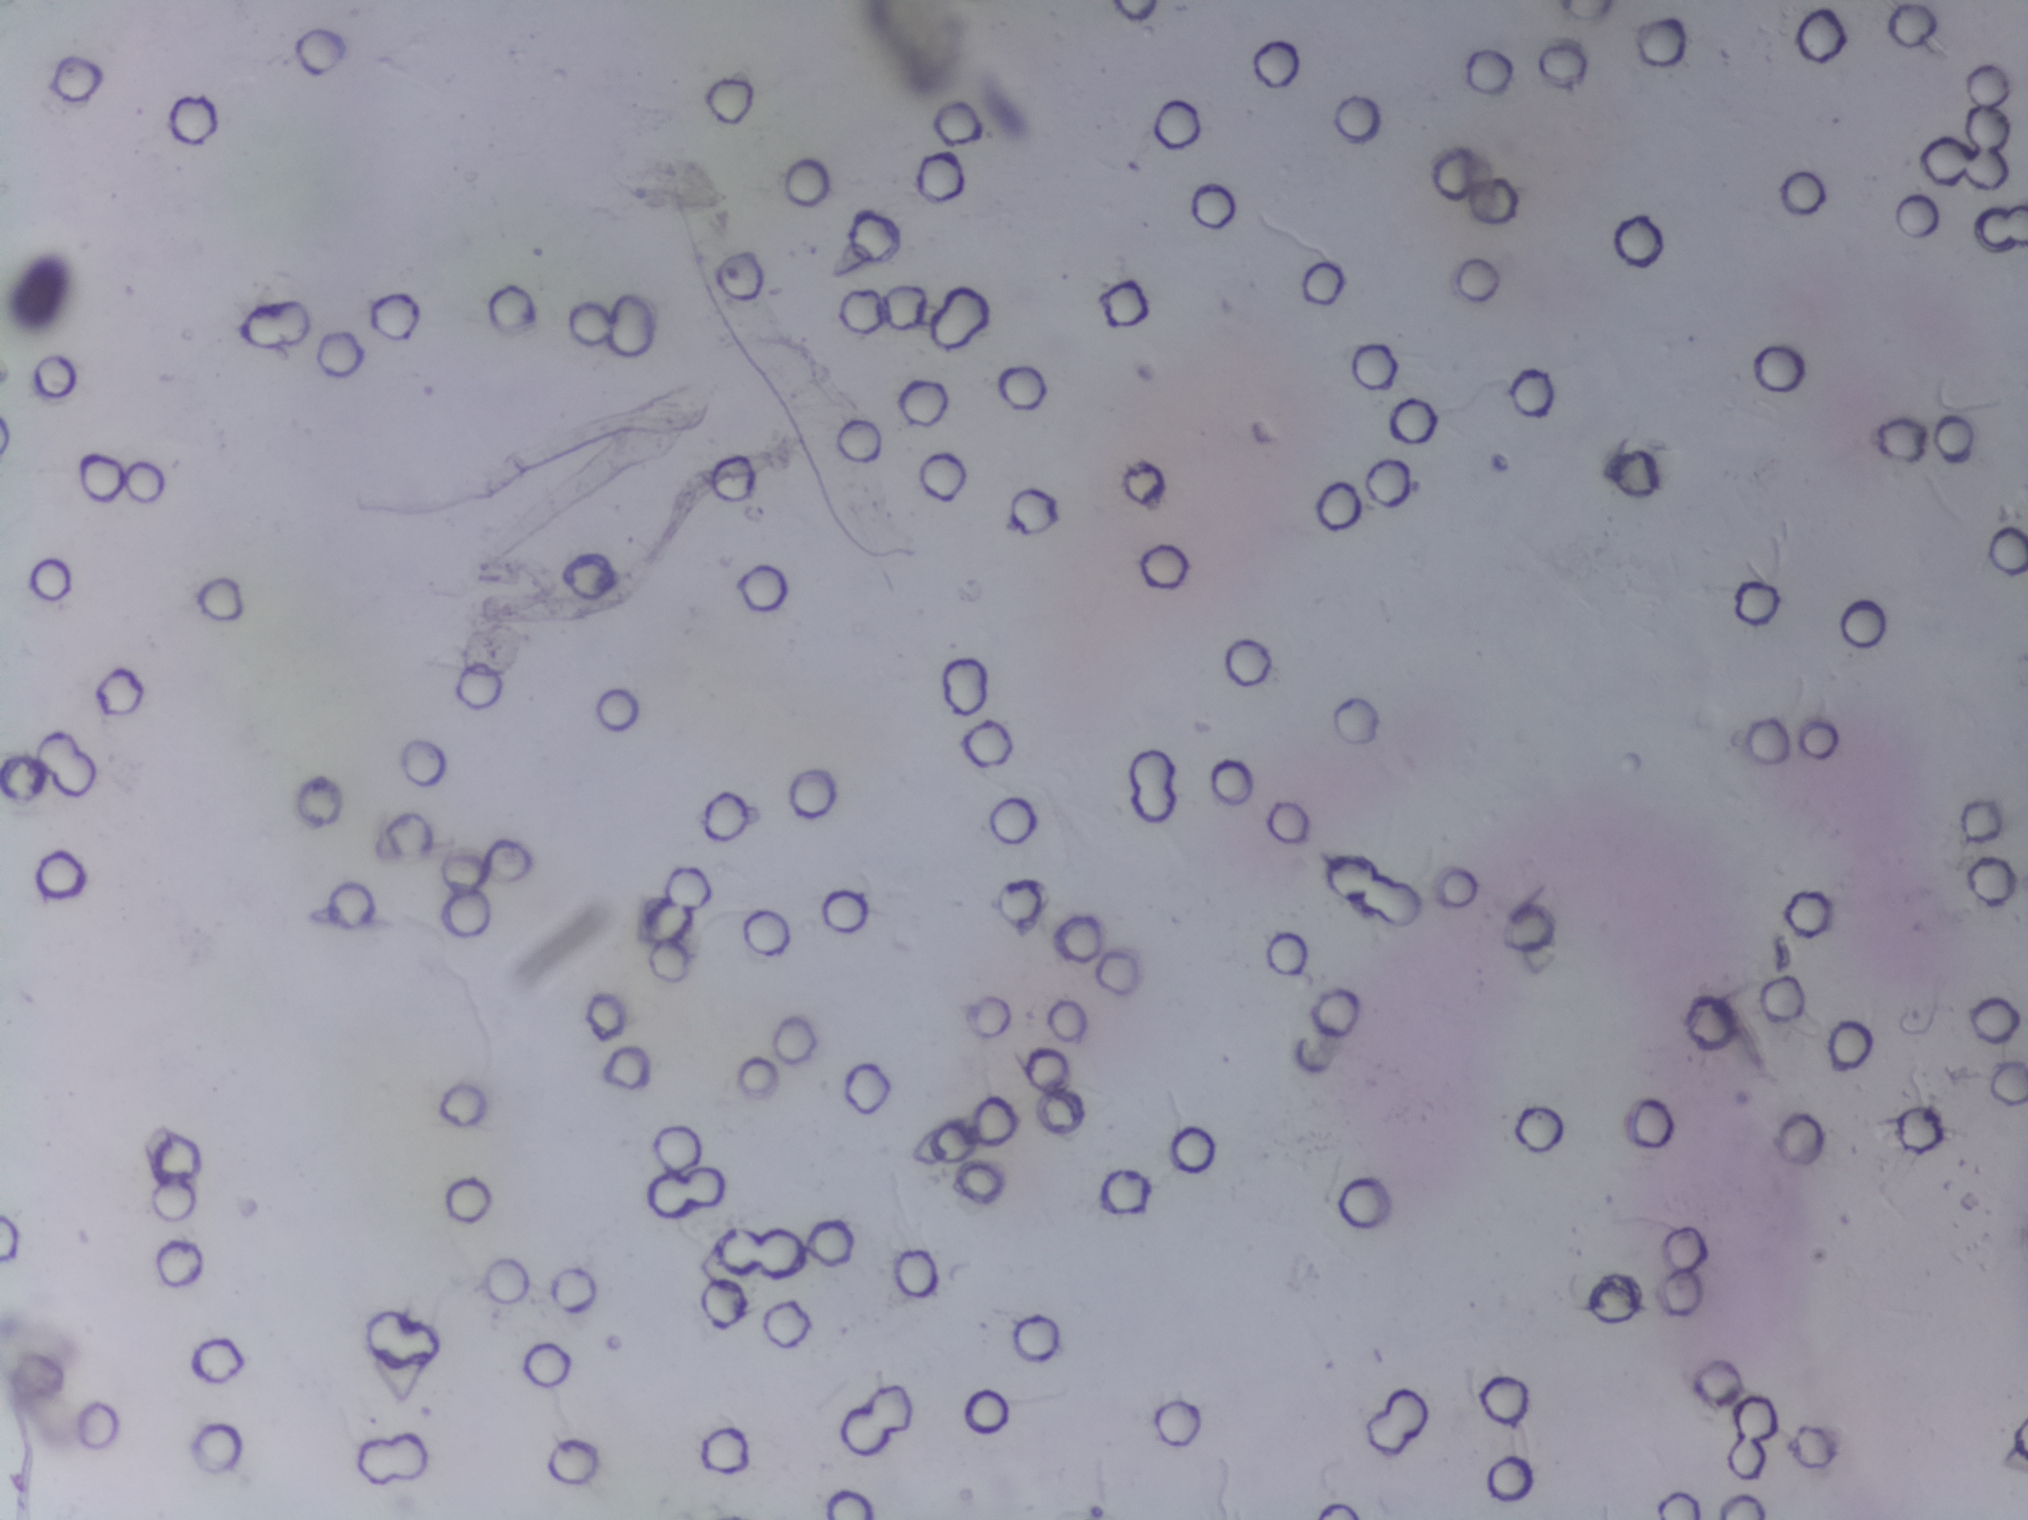
Urine filter membrane photographed through a 4× microscope objective.
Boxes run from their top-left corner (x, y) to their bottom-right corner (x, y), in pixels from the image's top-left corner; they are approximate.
No area of this image was outlined as a Schistosoma egg.